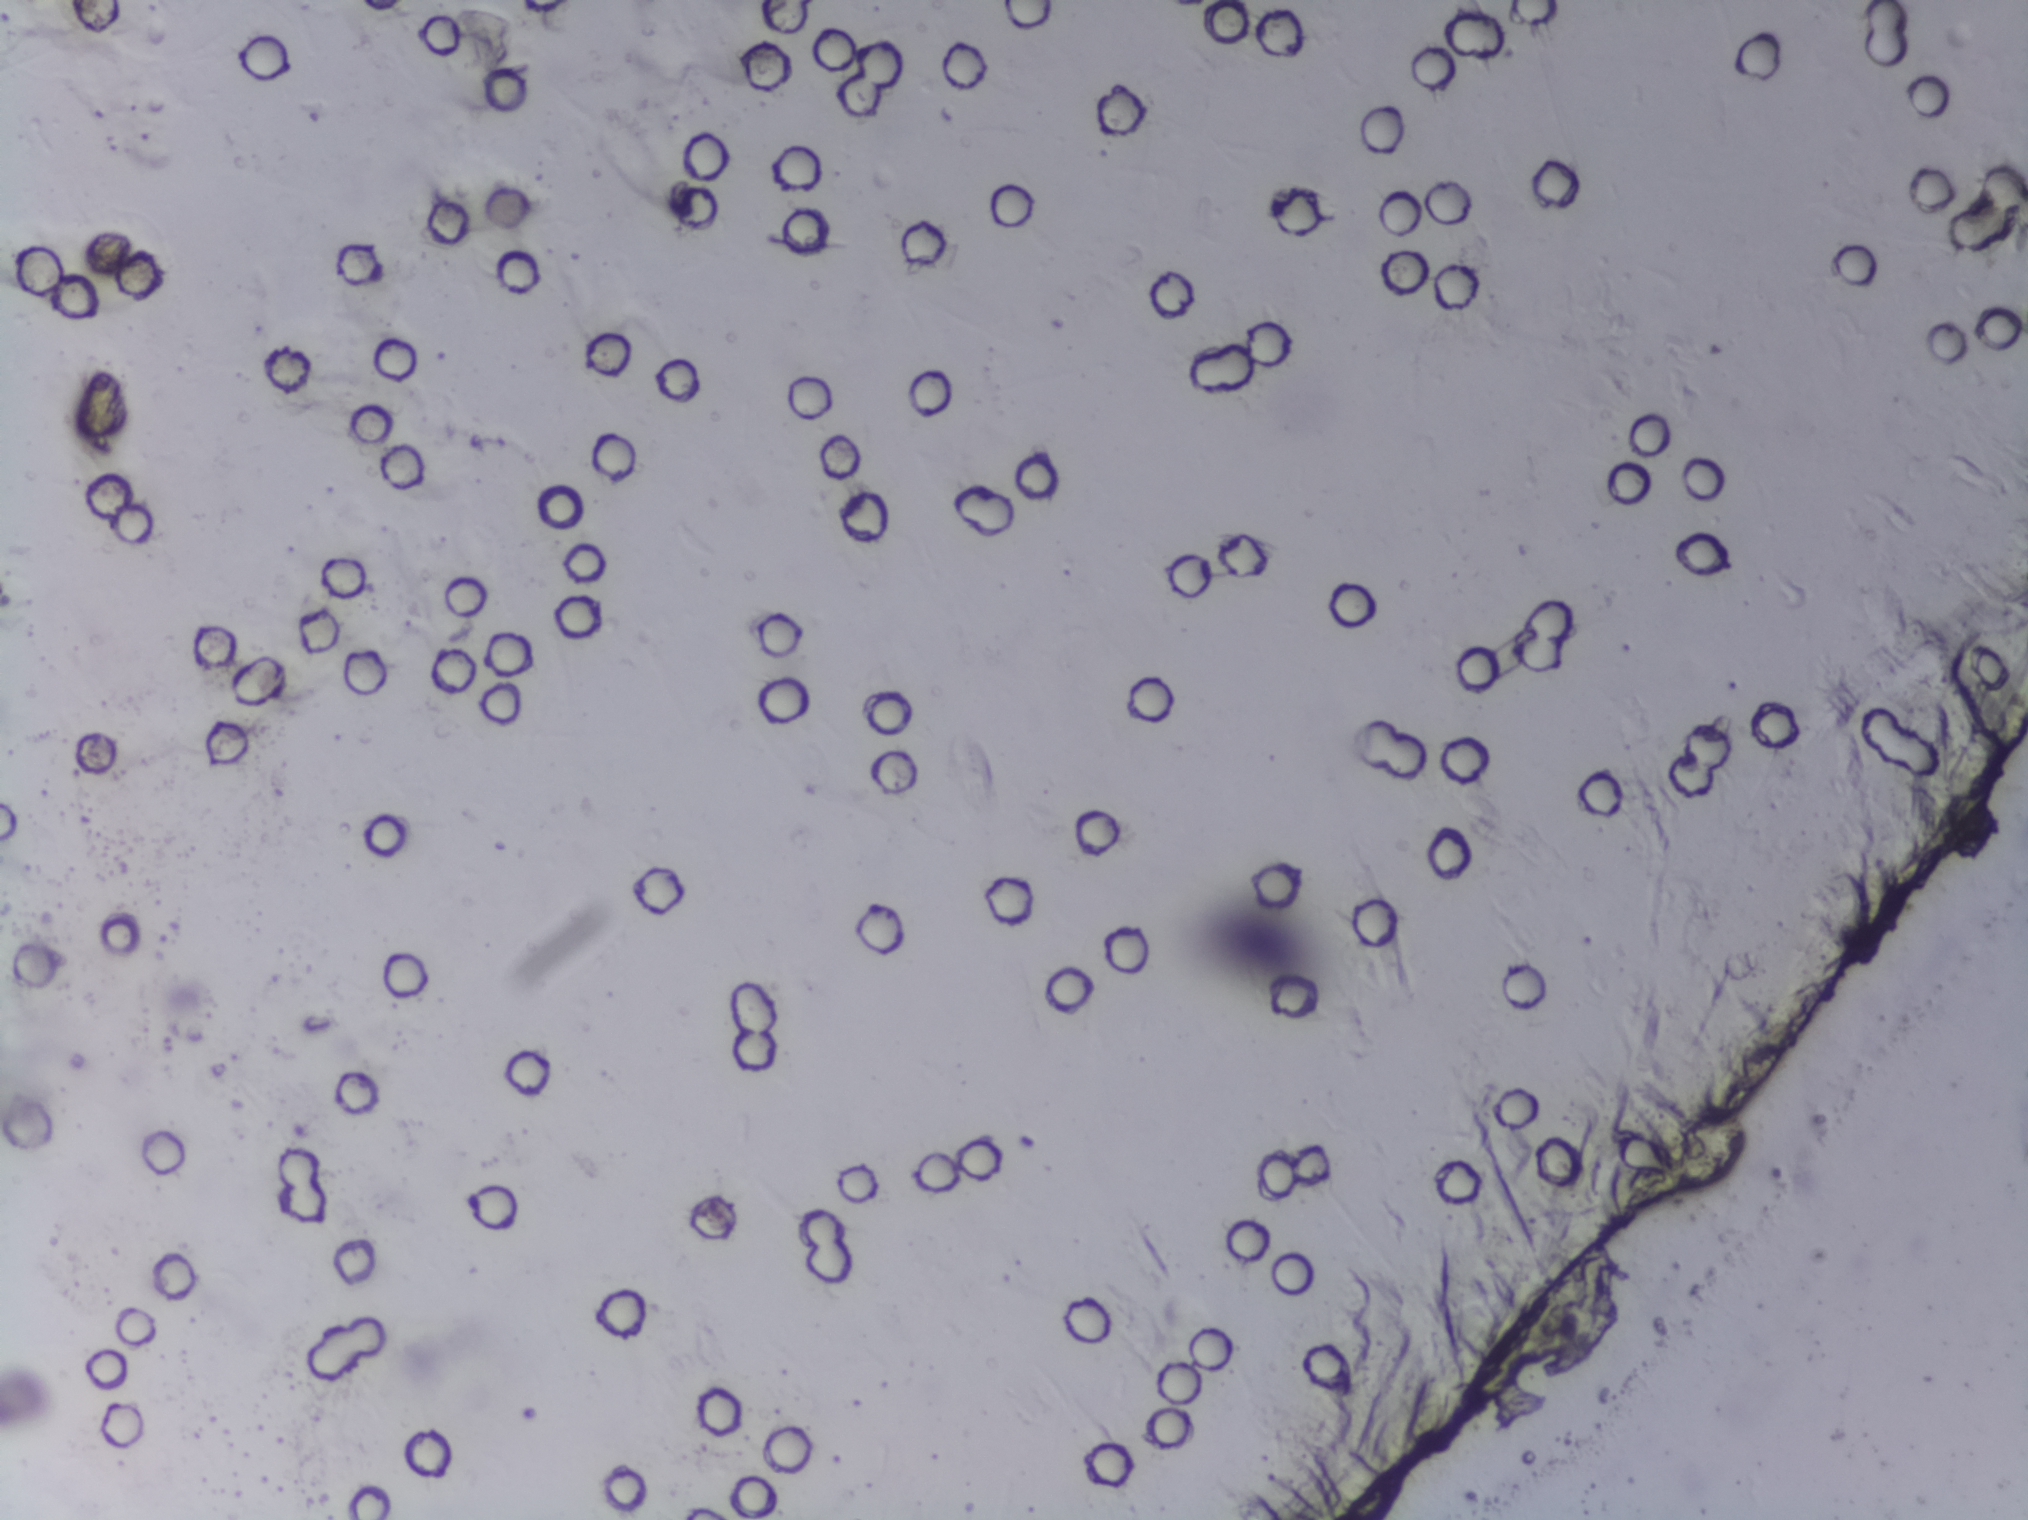
Photomicrograph of a urine filtration membrane, 4× objective.
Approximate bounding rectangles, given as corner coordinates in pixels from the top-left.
No area of this image was outlined as a Schistosoma egg.